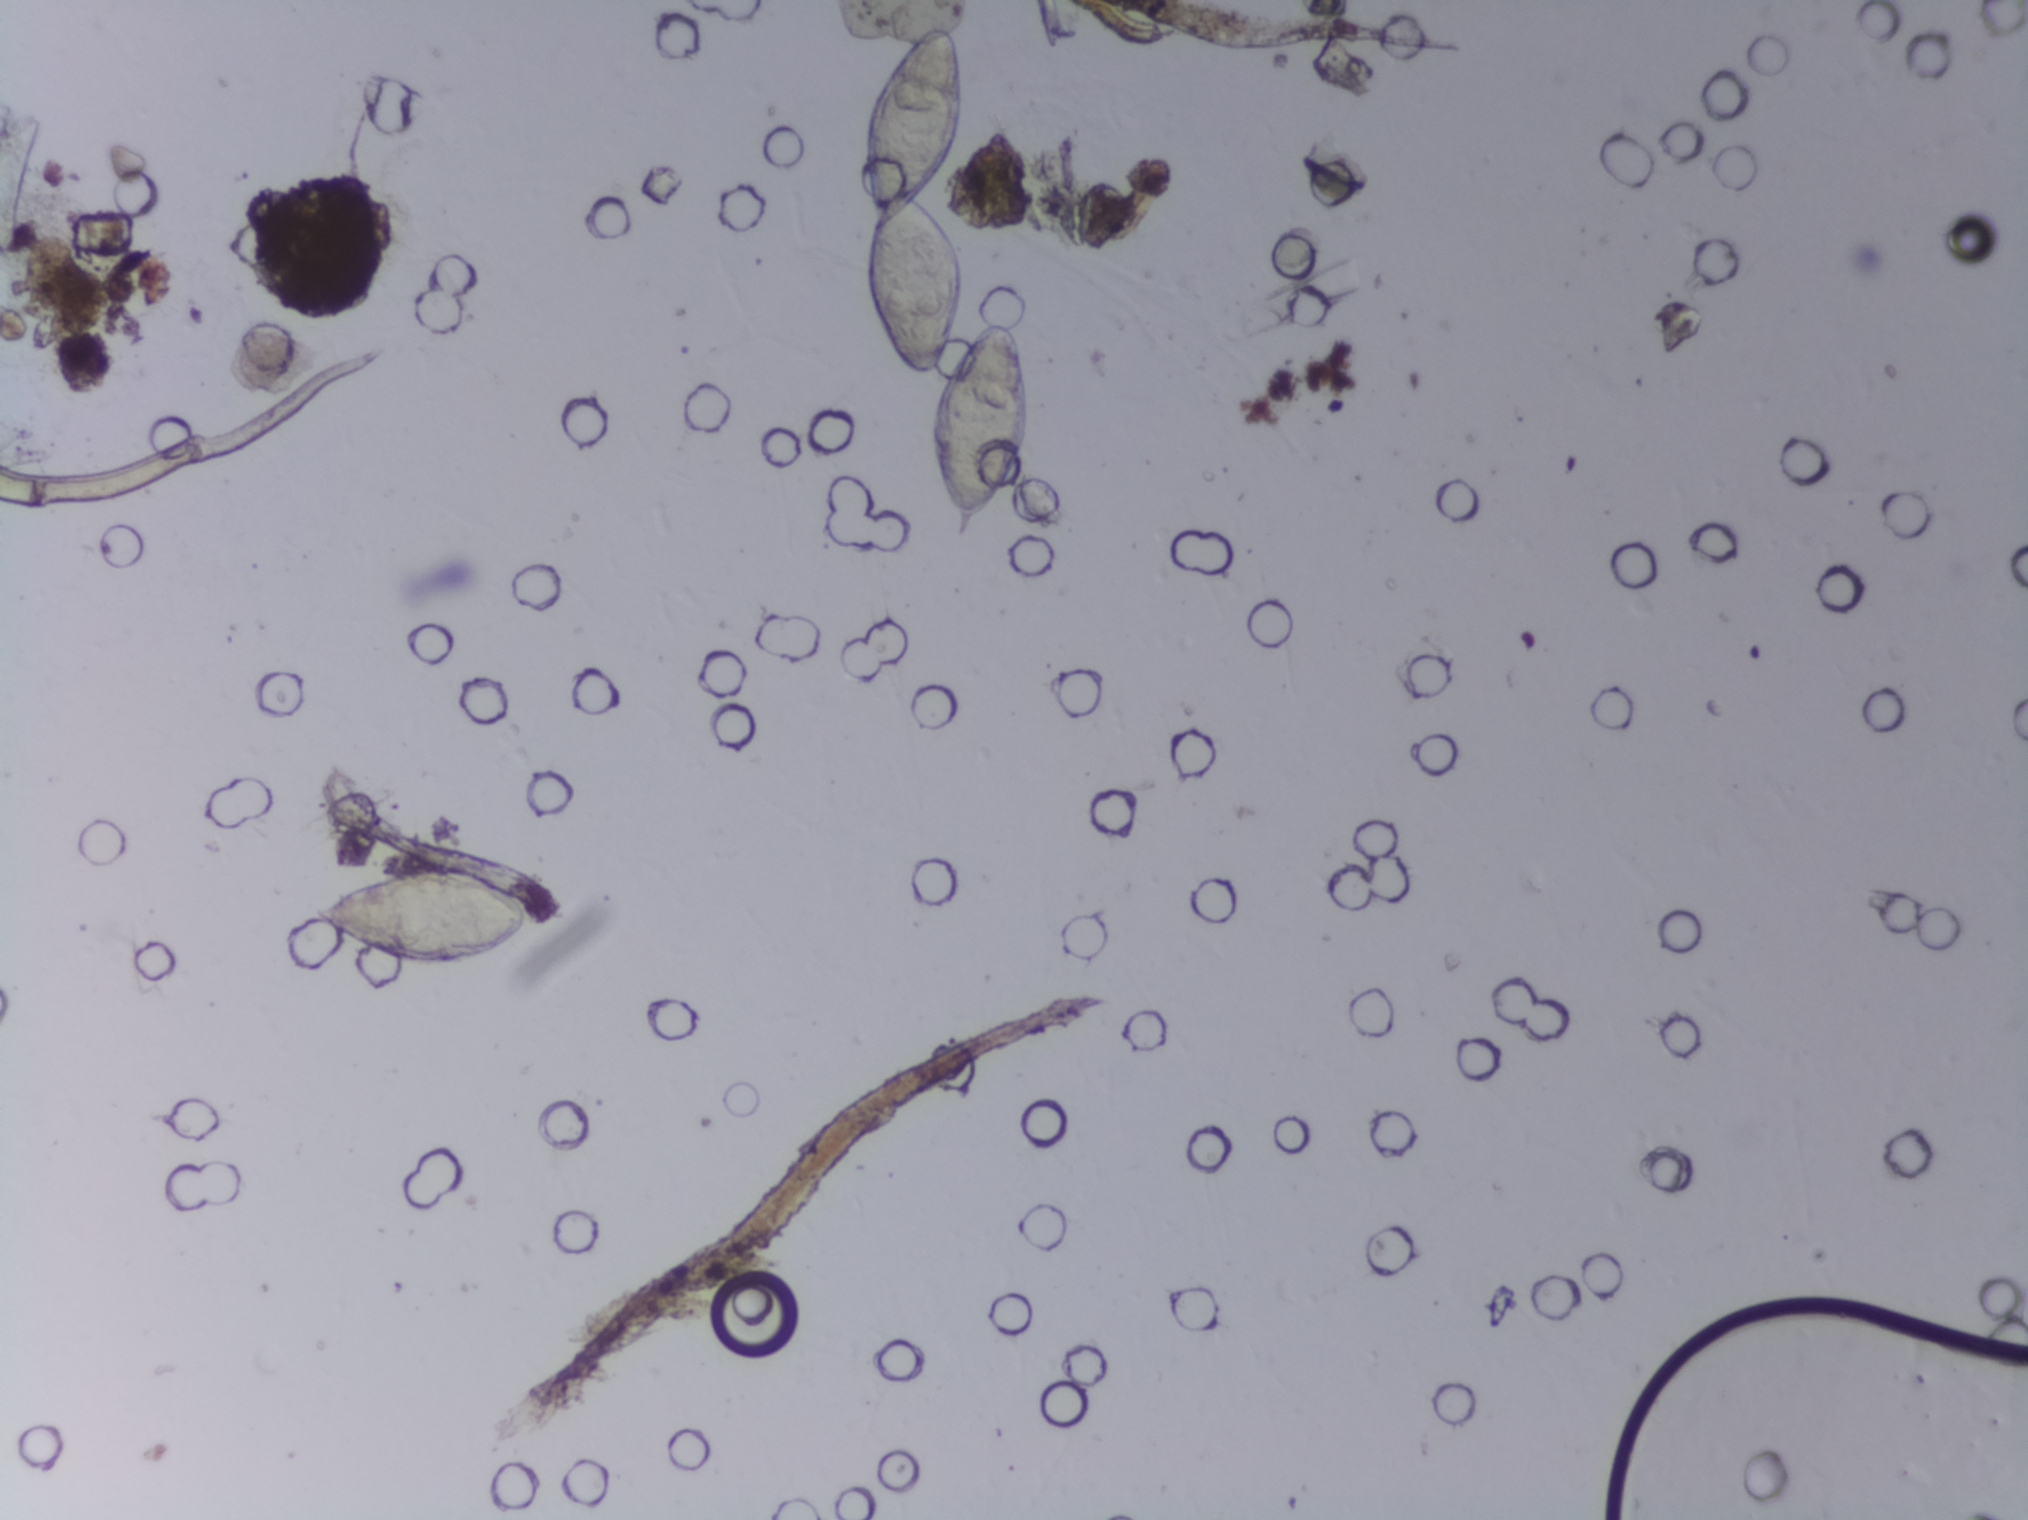
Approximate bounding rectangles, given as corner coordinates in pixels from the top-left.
Two areas of this image are outlined as Schistosoma eggs, from left to right: (x1=308, y1=868, x2=536, y2=967) and (x1=860, y1=23, x2=1033, y2=547). About 2.0% of the image's pixels are marked (the marked pixels themselves, not the boxes around them). An outlined area can hold more than one egg.
Urine filtration membrane under a 4× objective, photographed by an automated digital microscope.